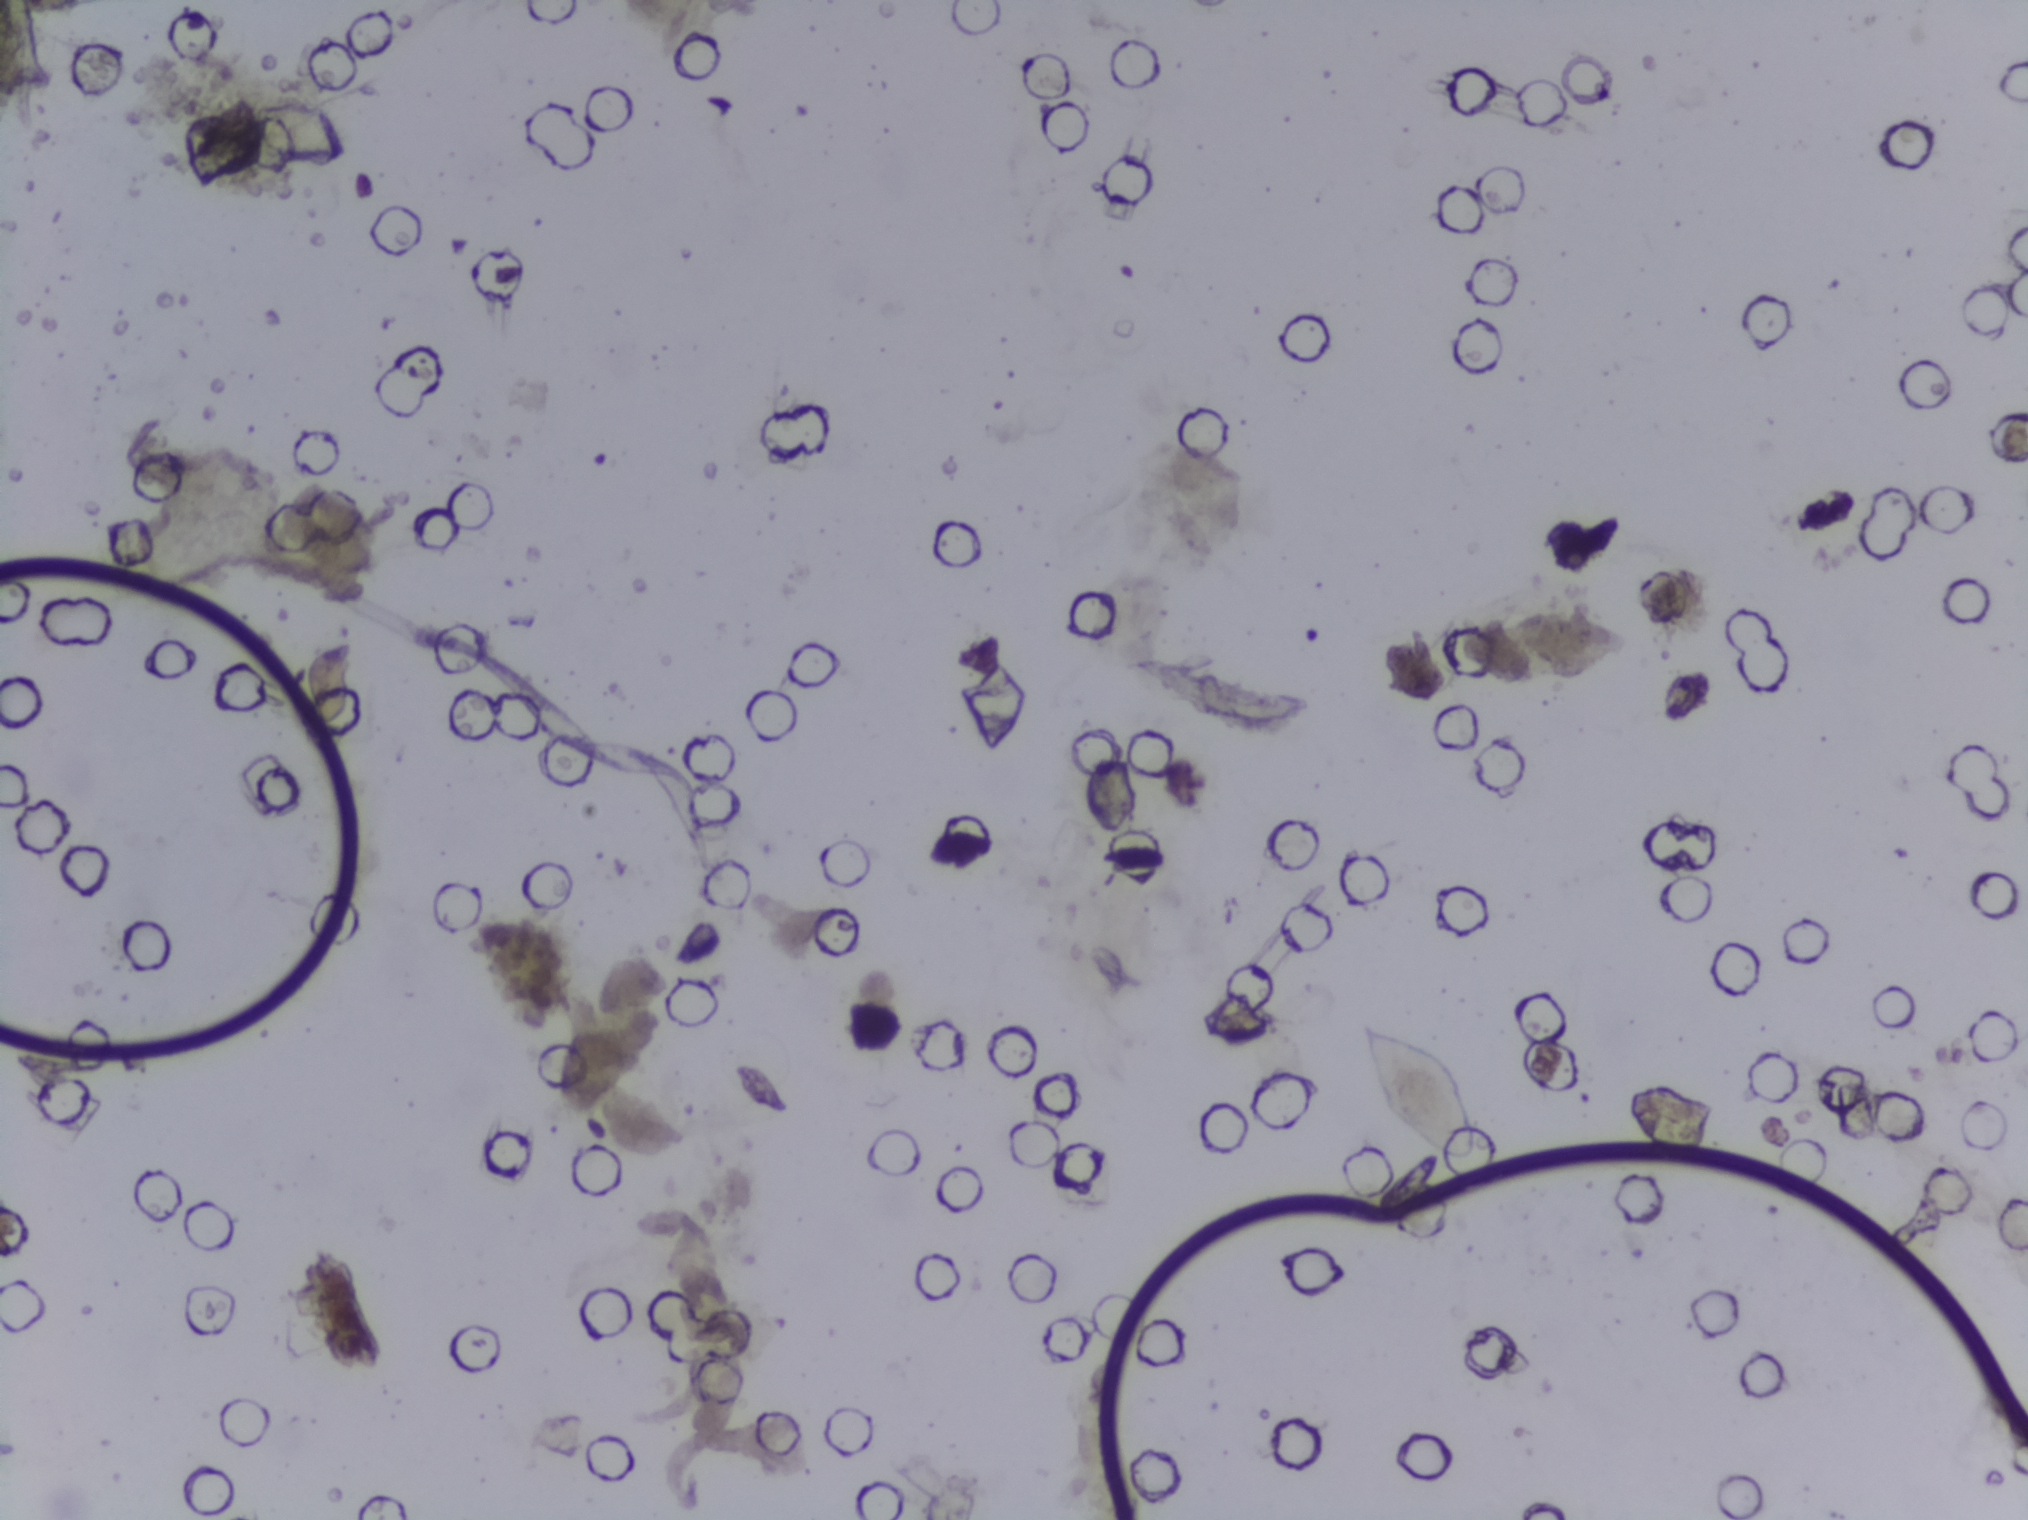
Photograph from an automated digital microscope: urine filter membrane, 4× objective.
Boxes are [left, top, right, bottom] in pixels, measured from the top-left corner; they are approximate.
Schistosoma eggs, outlined areas: [1361, 1023, 1475, 1162]. A single outlined area may contain several eggs.